One field of view of a urine filter membrane, 4× objective, 2028 × 1520 pixels. The field of view is about 1.5 mm × 1.1 mm.
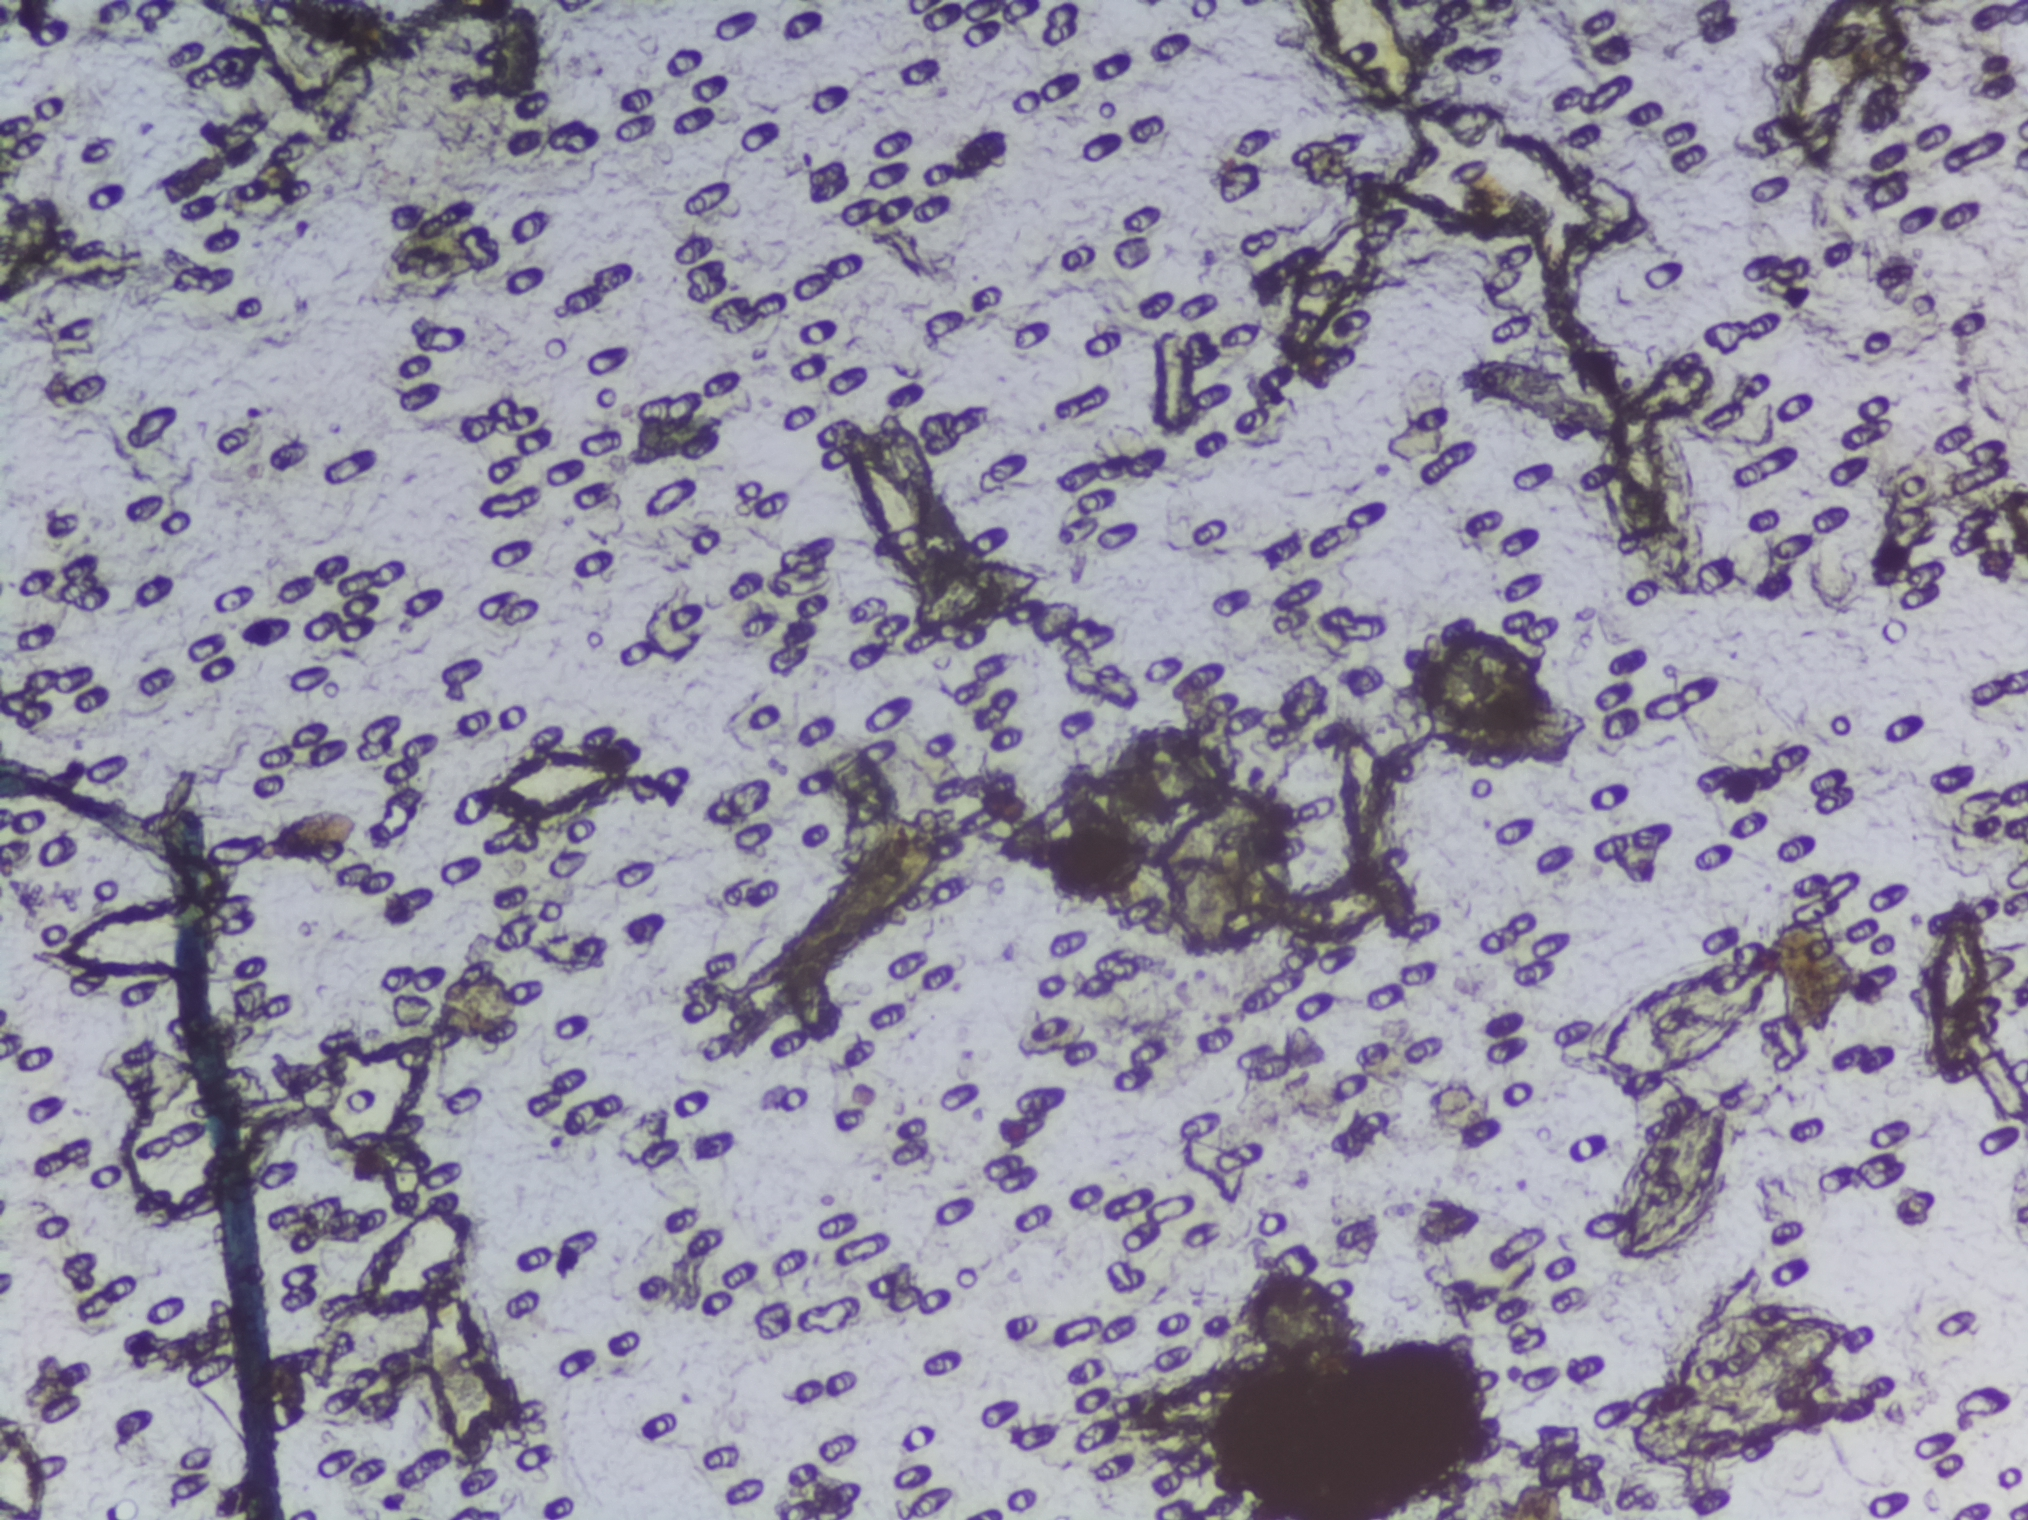
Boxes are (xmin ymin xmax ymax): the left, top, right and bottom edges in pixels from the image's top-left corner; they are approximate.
Five areas of this image are outlined as Schistosoma eggs, from left to right: (xmin=1269 ymin=0 xmax=1512 ymax=95) (reaching the top edge of the frame); (xmin=1581 ymin=390 xmax=1712 ymax=603); (xmin=1581 ymin=951 xmax=1785 ymax=1273); (xmin=1623 ymin=1289 xmax=1857 ymax=1481); (xmin=1925 ymin=893 xmax=2000 ymax=1091). Eggs that touch can end up inside the same outlined area. Any one outlined egg may, rarely, be S. mansoni rather than S. haematobium.